Urine filtration membrane under a 4× objective, photographed by an automated digital microscope.
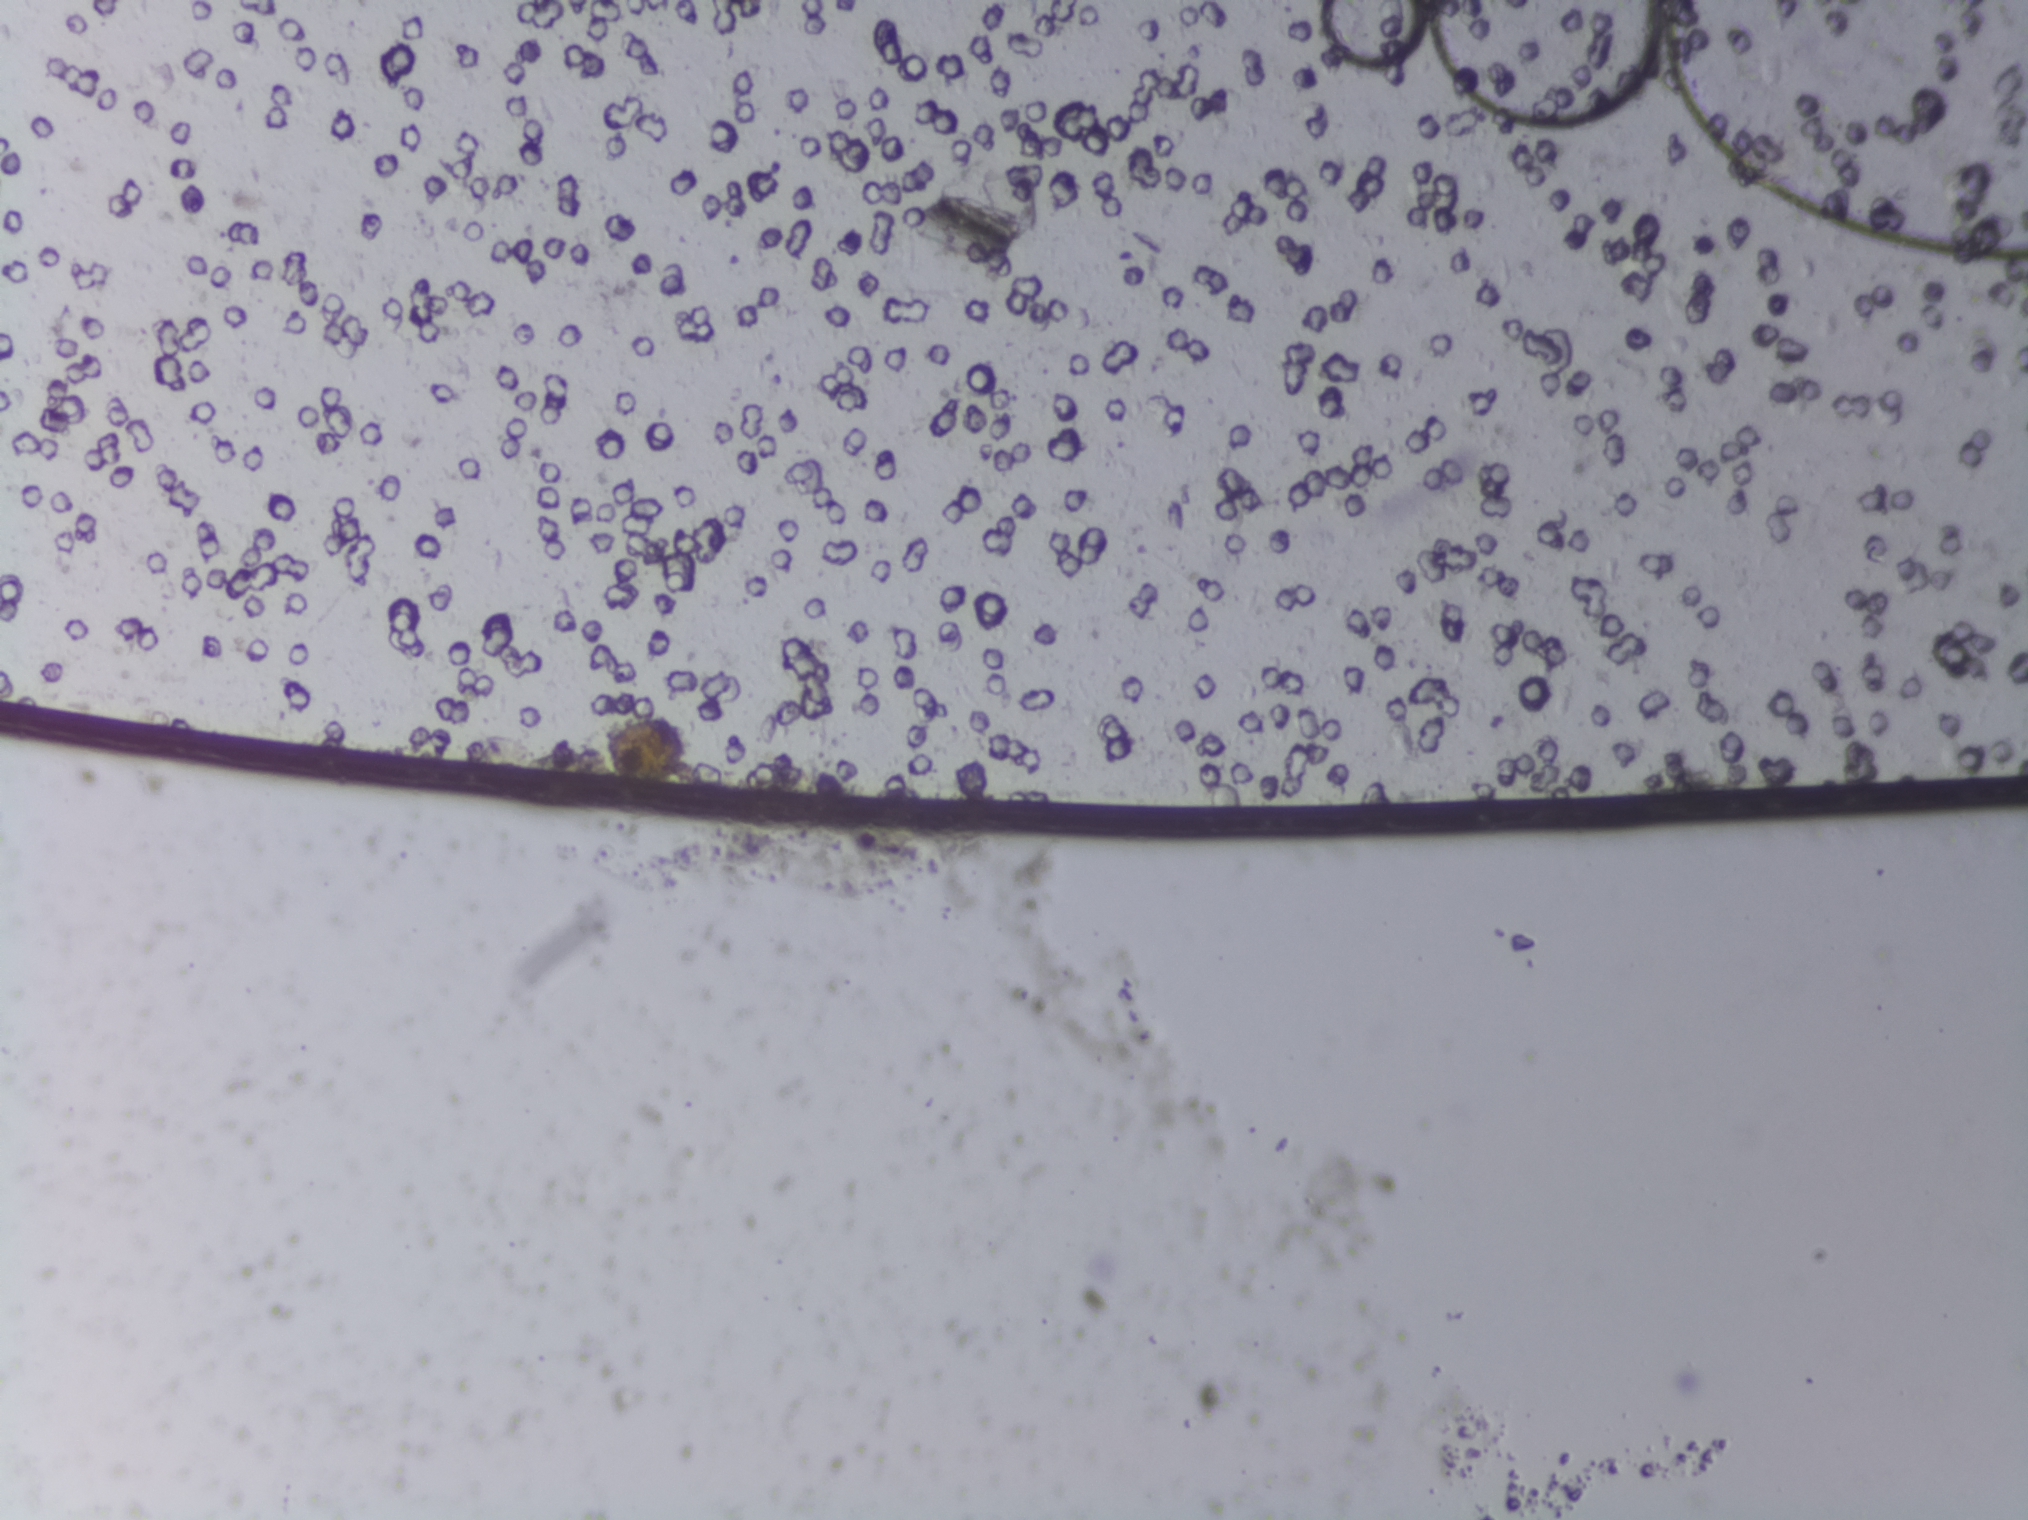
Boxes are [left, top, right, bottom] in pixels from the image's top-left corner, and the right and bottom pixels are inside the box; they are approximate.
The expert annotation marks no Schistosoma egg in this field of view.